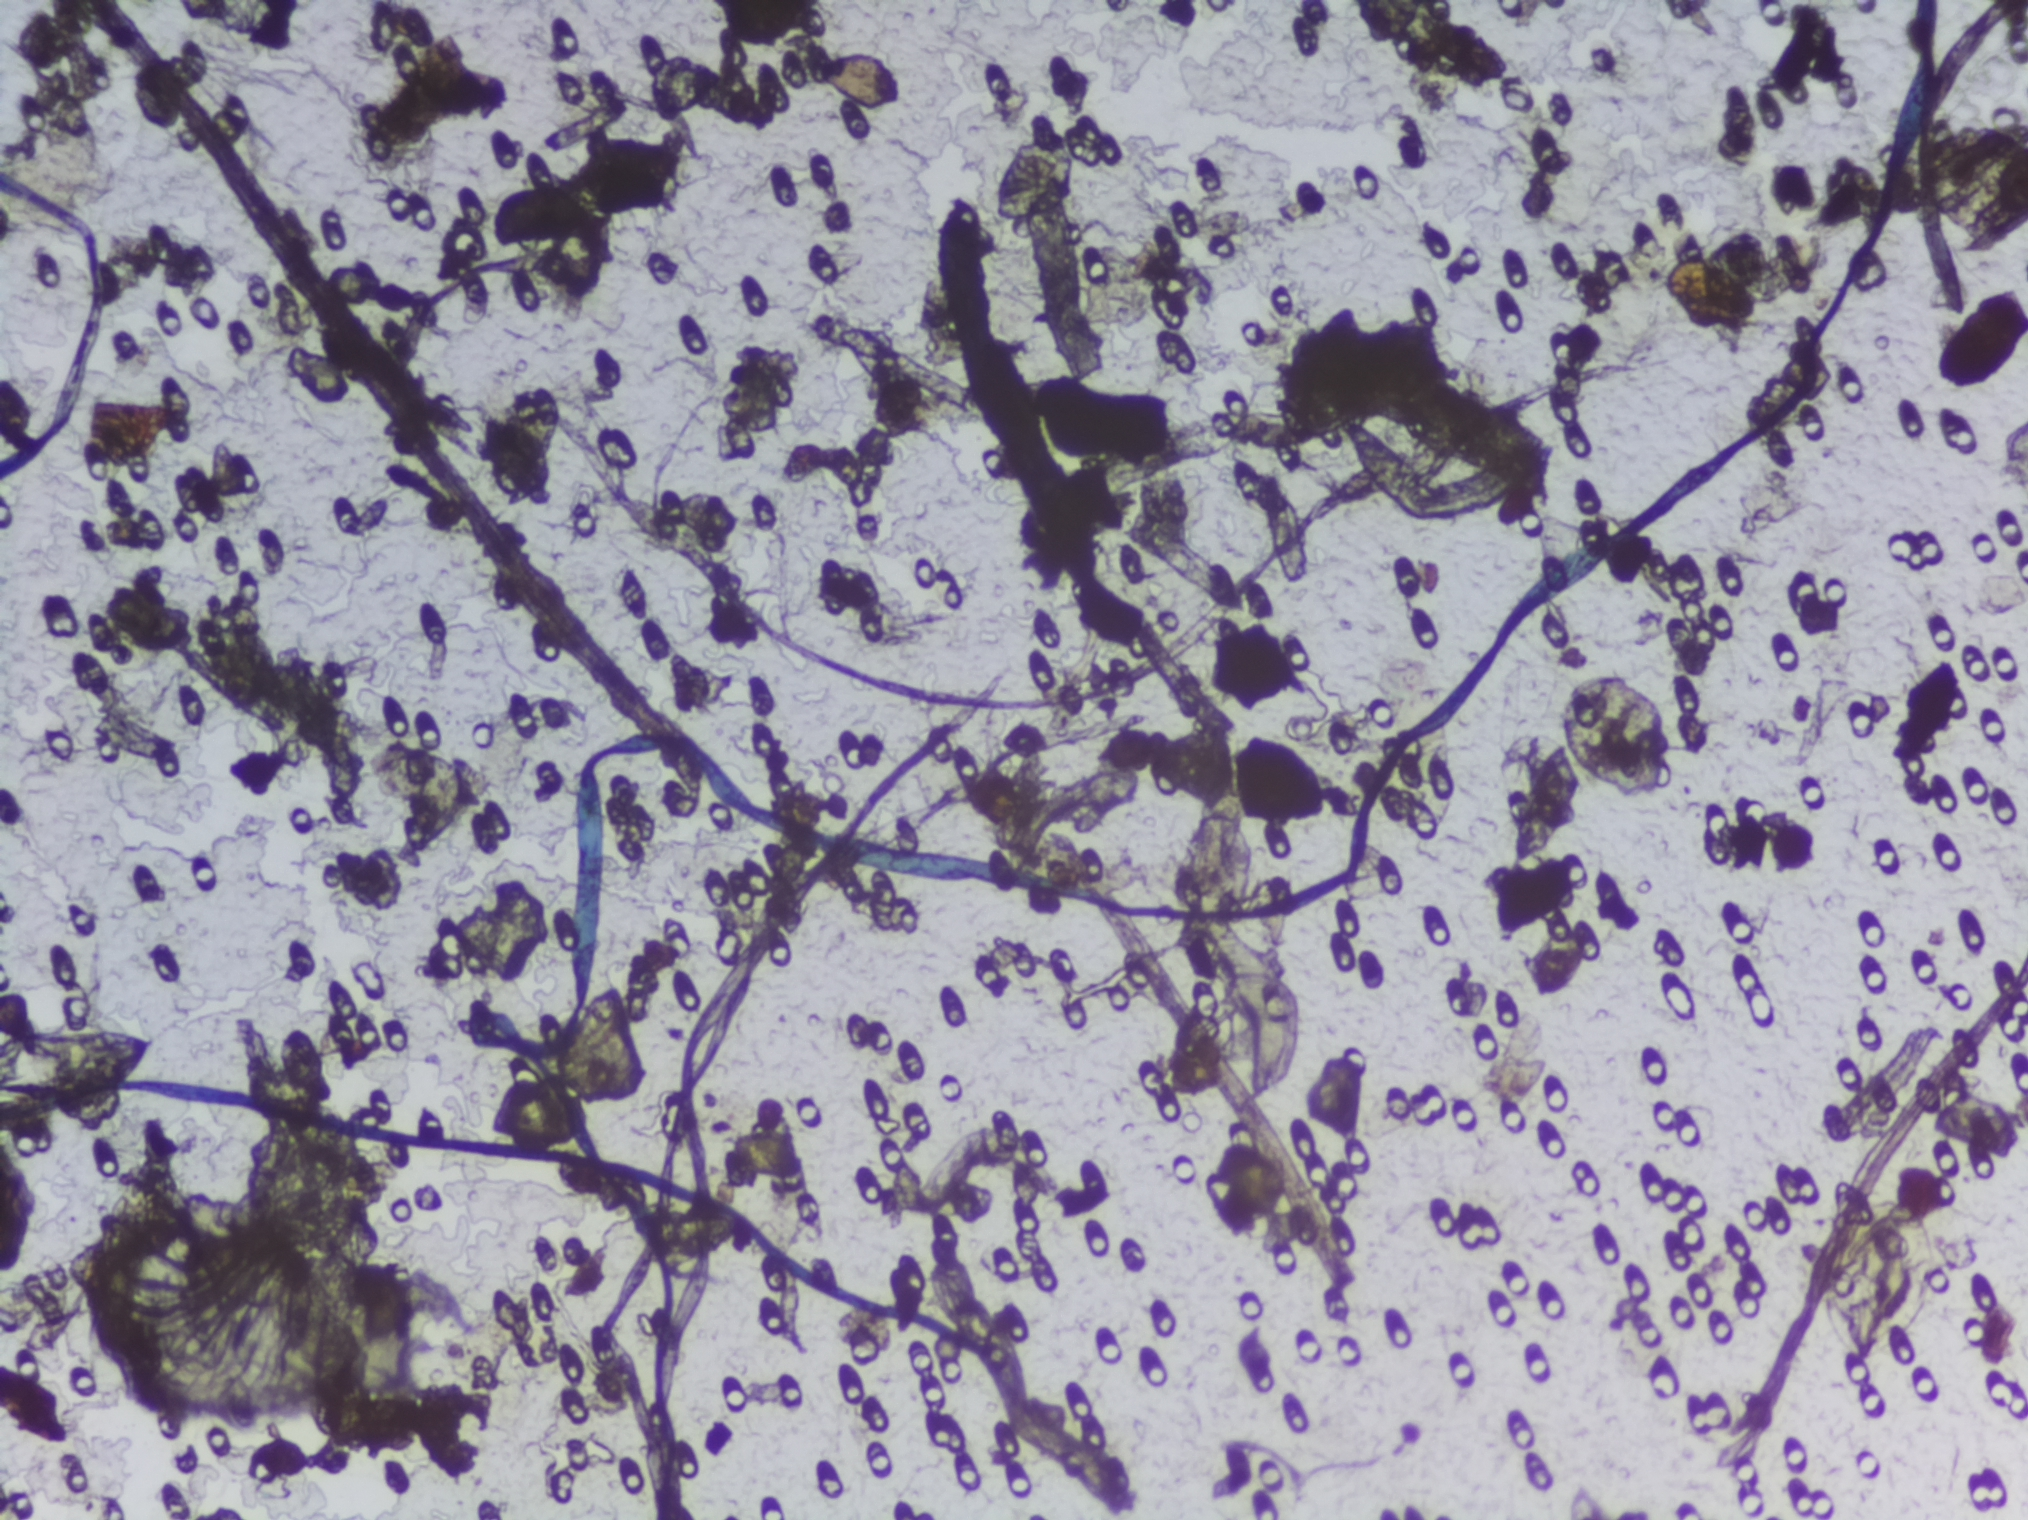
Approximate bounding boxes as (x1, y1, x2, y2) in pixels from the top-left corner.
Three areas of this image are outlined as Schistosoma eggs, from left to right: (0, 1002, 170, 1125) (reaching the left edge of the frame); (0, 1134, 44, 1294) (reaching the left edge of the frame); (1816, 1180, 1959, 1384). An outlined area can hold more than one egg.
One field of view of a urine filter membrane, 4× objective, 2028 × 1520 pixels.